Microscope photograph (4× objective) of a membrane that a urine sample was filtered through.
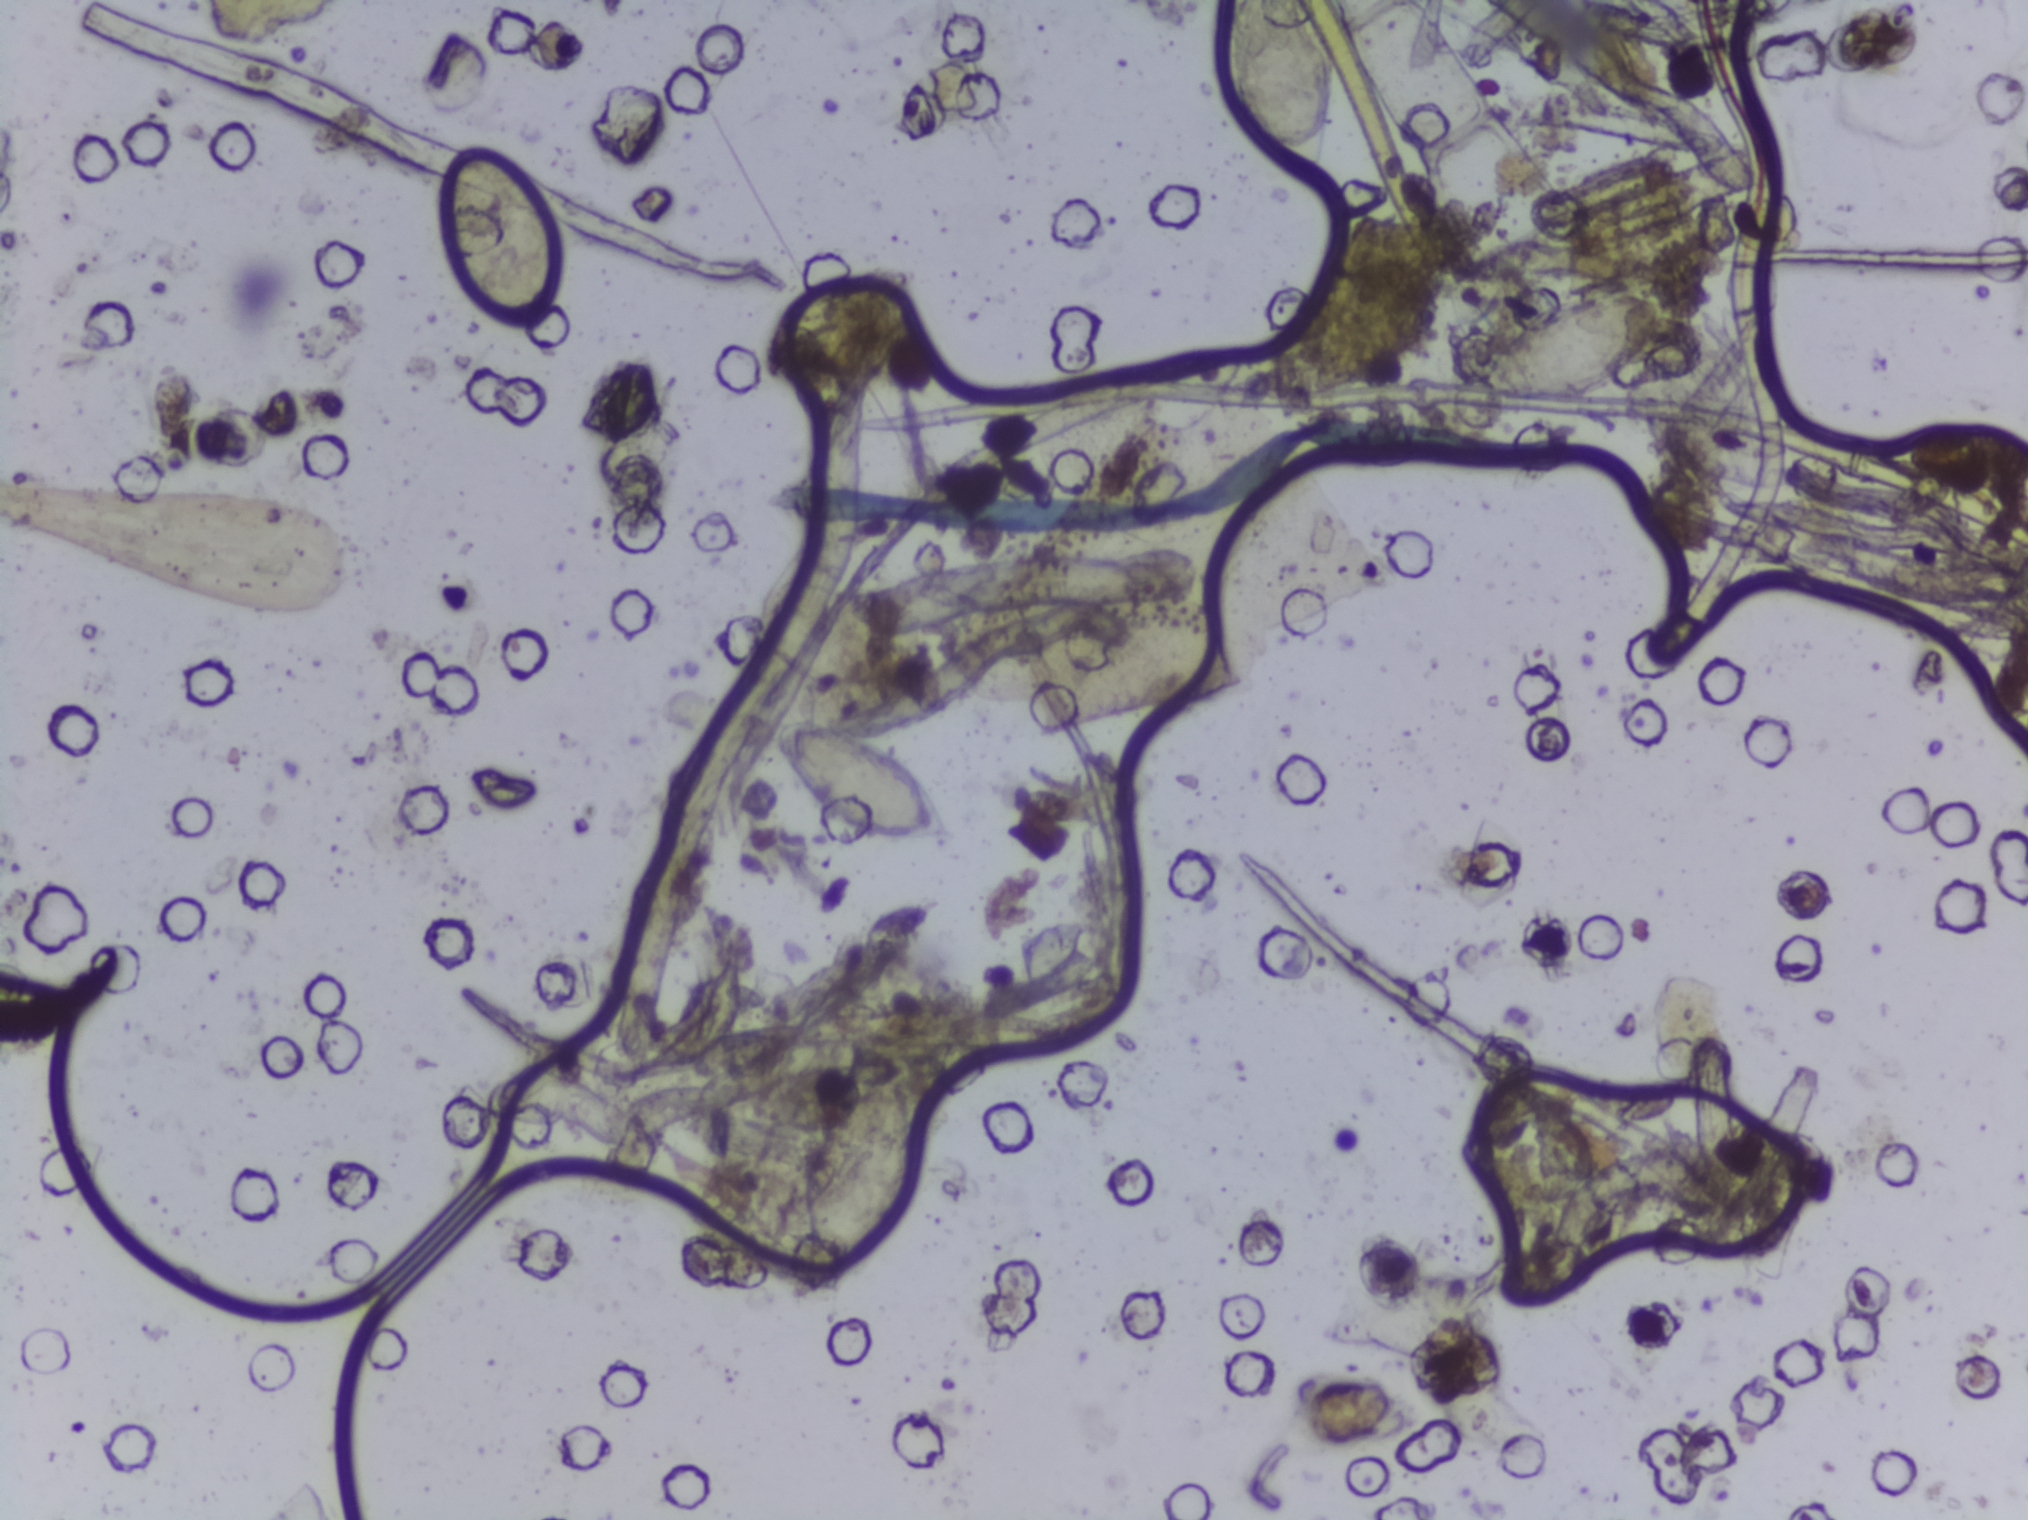
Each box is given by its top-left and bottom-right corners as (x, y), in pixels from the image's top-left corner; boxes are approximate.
The expert annotation outlines Schistosoma eggs at top-left (436, 144), bottom-right (561, 339); top-left (759, 579), bottom-right (911, 687); top-left (787, 1058), bottom-right (914, 1281); top-left (775, 716), bottom-right (952, 843); top-left (1221, 0), bottom-right (1336, 172) (reaching the top edge of the frame); top-left (1464, 289), bottom-right (1667, 402); top-left (1550, 1141), bottom-right (1702, 1253). Eggs that touch can end up inside the same outlined area.